Photograph from an automated digital microscope: urine filter membrane, 4× objective.
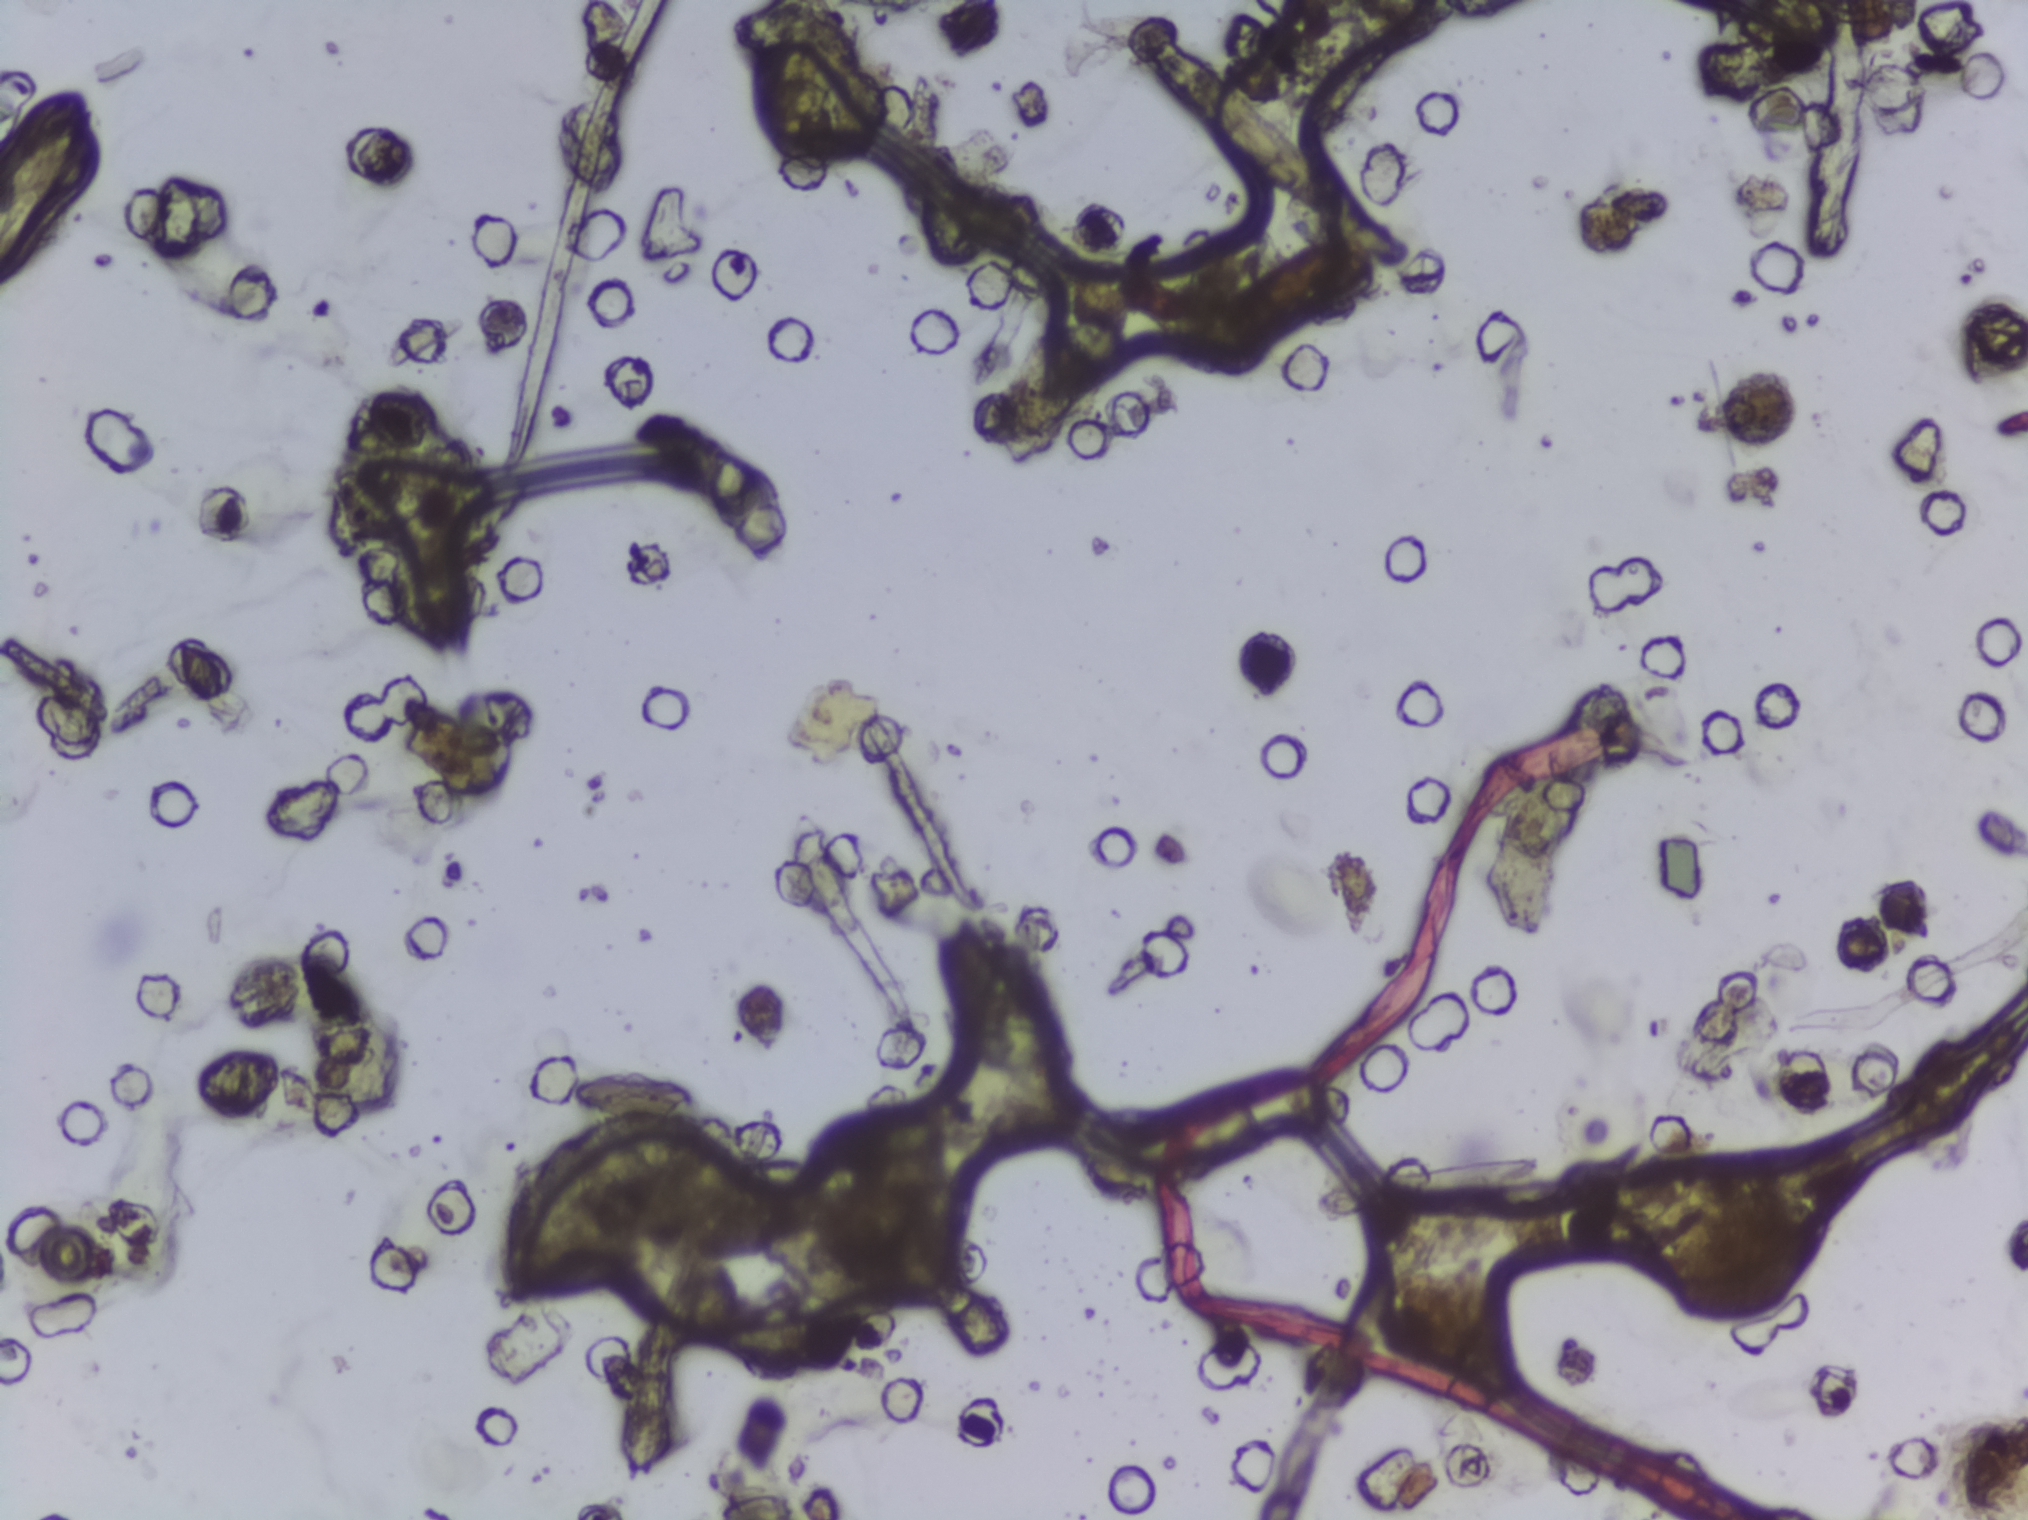
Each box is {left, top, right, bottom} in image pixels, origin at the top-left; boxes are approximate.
No Schistosoma egg is outlined in this image's expert annotation.